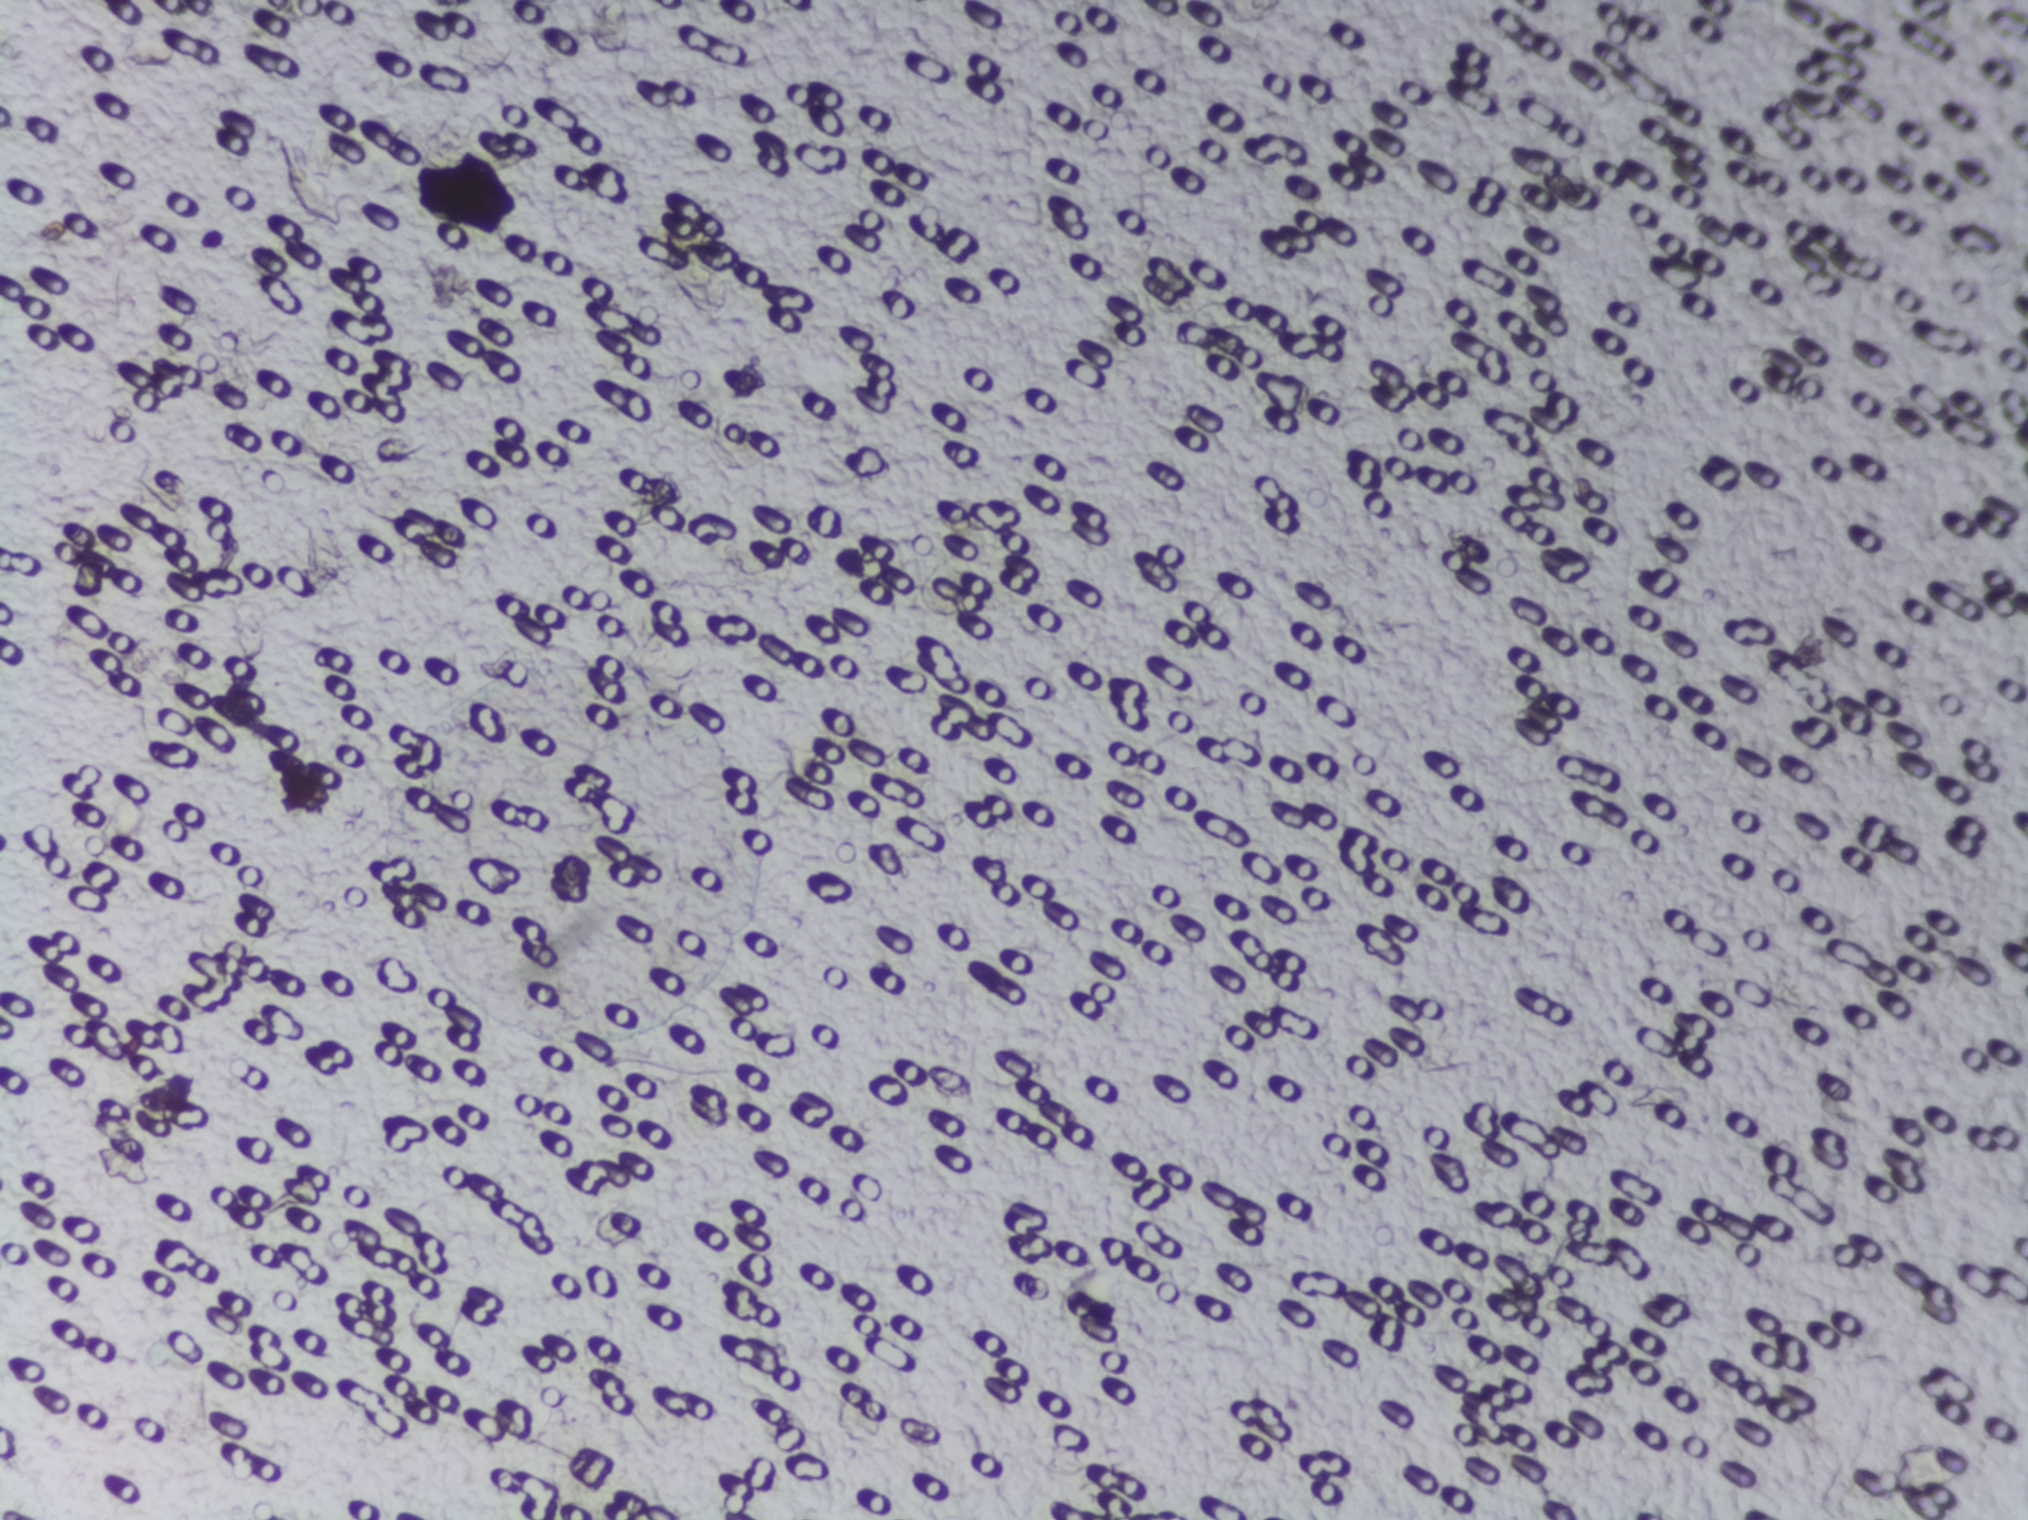
Photograph from an automated digital microscope: urine filter membrane, 4× objective.
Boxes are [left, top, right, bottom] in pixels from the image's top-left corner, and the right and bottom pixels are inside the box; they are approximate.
Schistosoma eggs: none outlined.